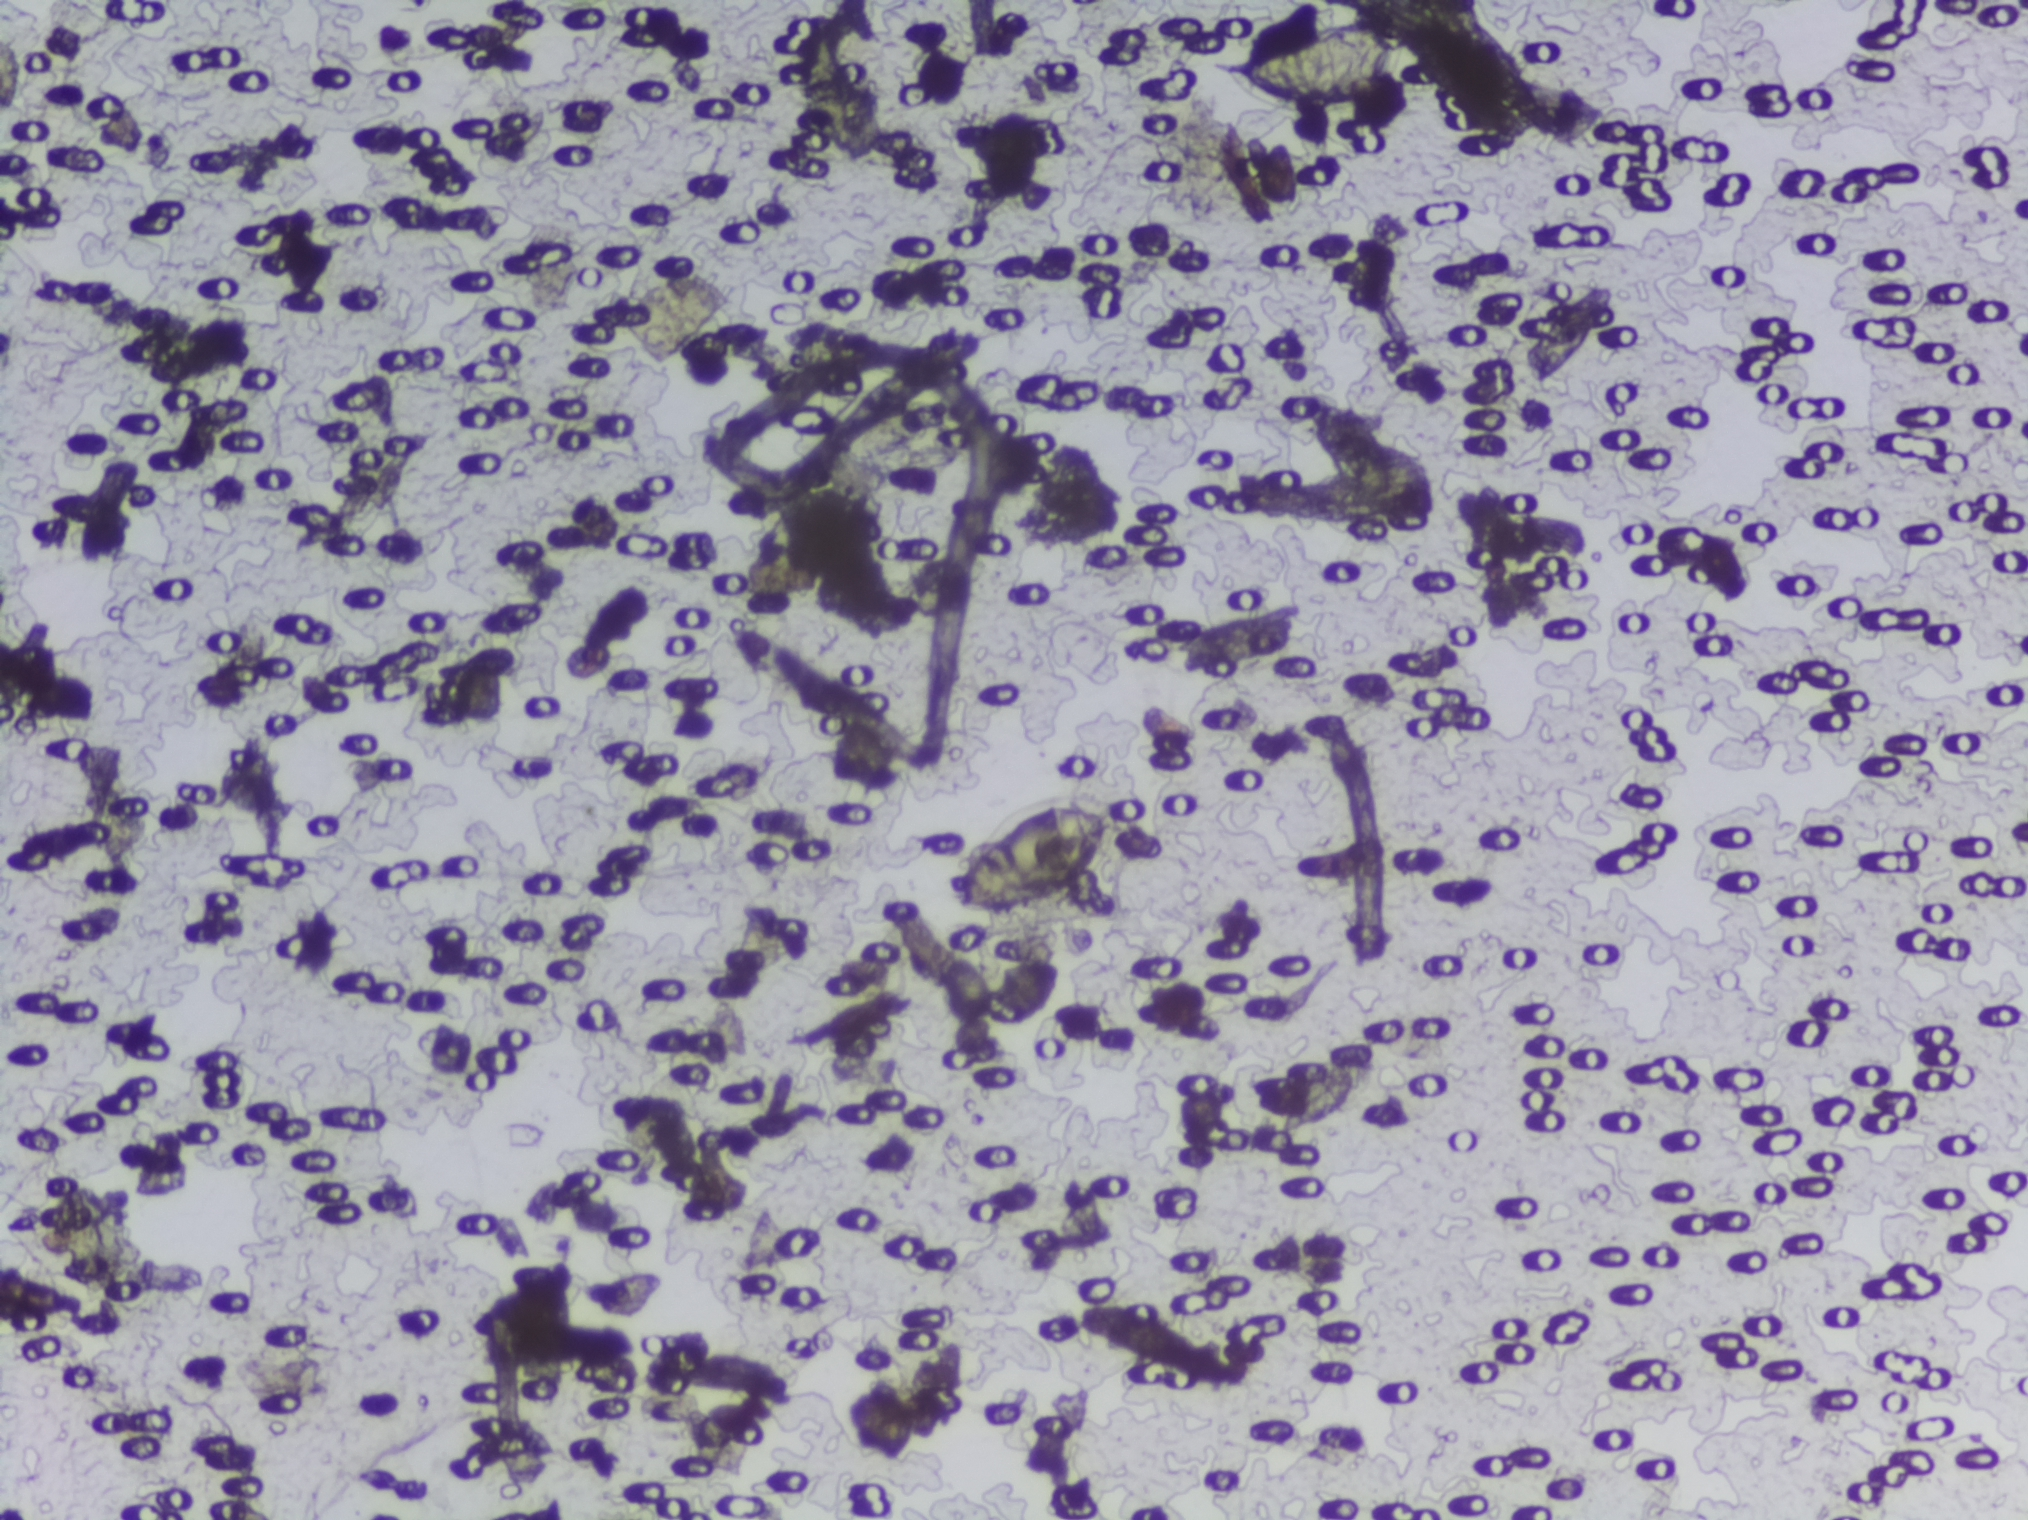
Photomicrograph of a urine filtration membrane, 4× objective.
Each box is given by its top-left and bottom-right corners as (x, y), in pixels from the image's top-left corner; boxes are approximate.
Two areas of this image are outlined as Schistosoma eggs, from left to right: top-left (949, 793), bottom-right (1120, 923) and top-left (1215, 19), bottom-right (1416, 115). An outlined area can hold more than one egg.